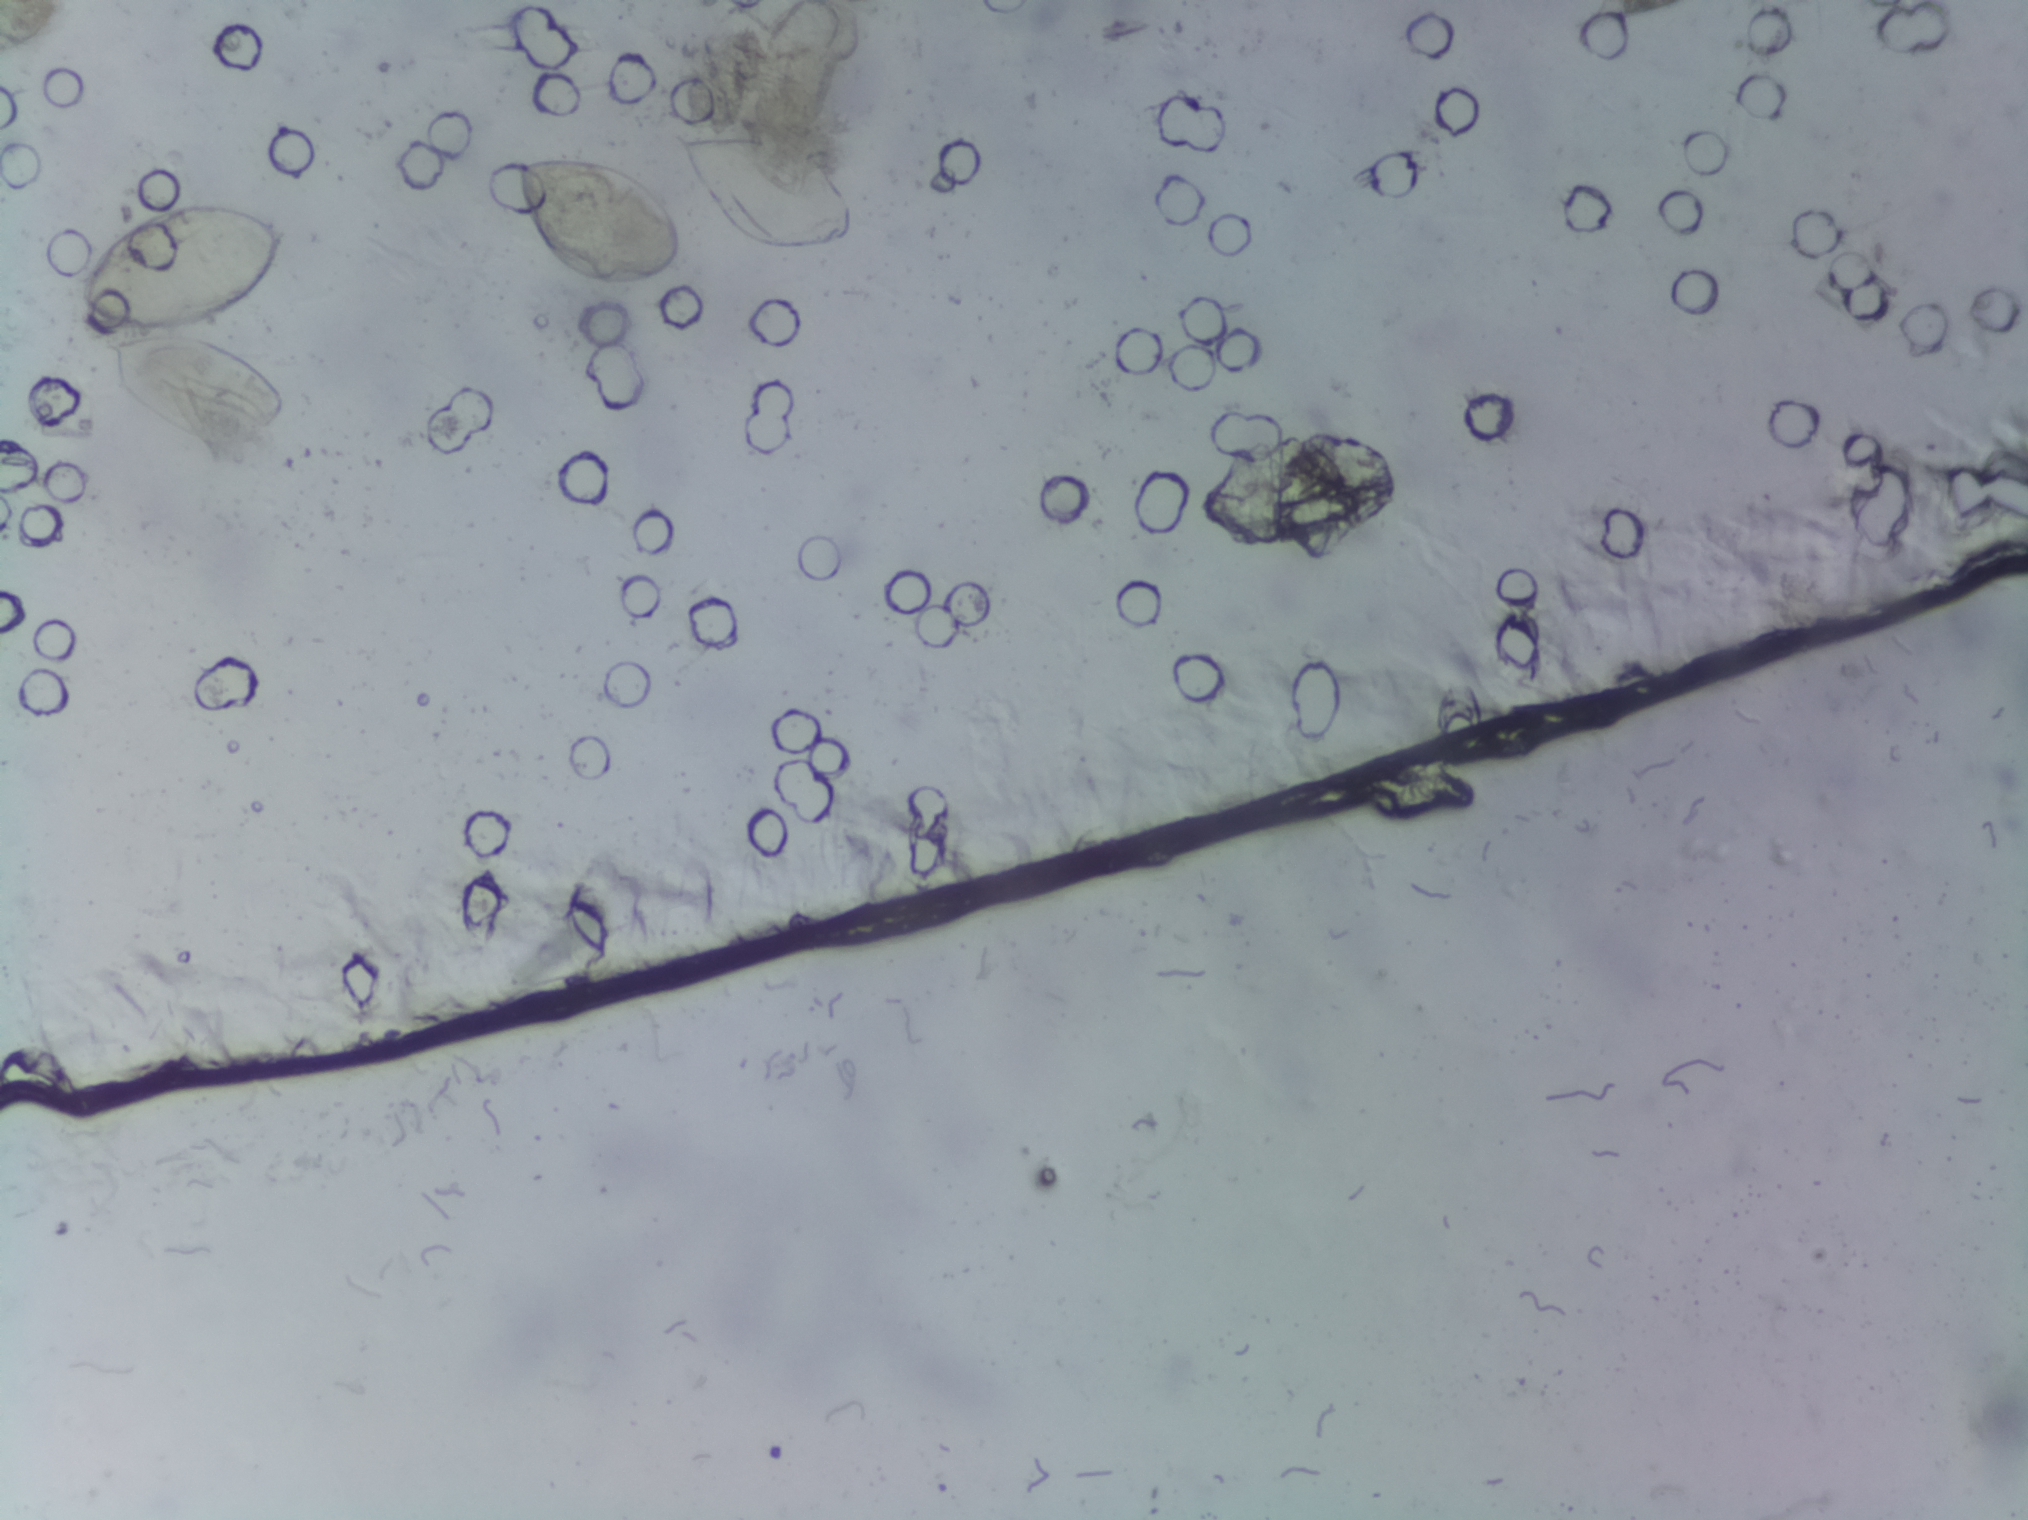
Photograph from an automated digital microscope: urine filter membrane, 4× objective.
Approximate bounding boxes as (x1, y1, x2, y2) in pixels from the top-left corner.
Findings: four areas outlined as Schistosoma eggs. Locations: (75, 198, 296, 450); (499, 148, 688, 293); (675, 124, 856, 255); (1188, 429, 1407, 547). A single outlined area may contain several eggs. A marked egg may occasionally be S. mansoni rather than S. haematobium.